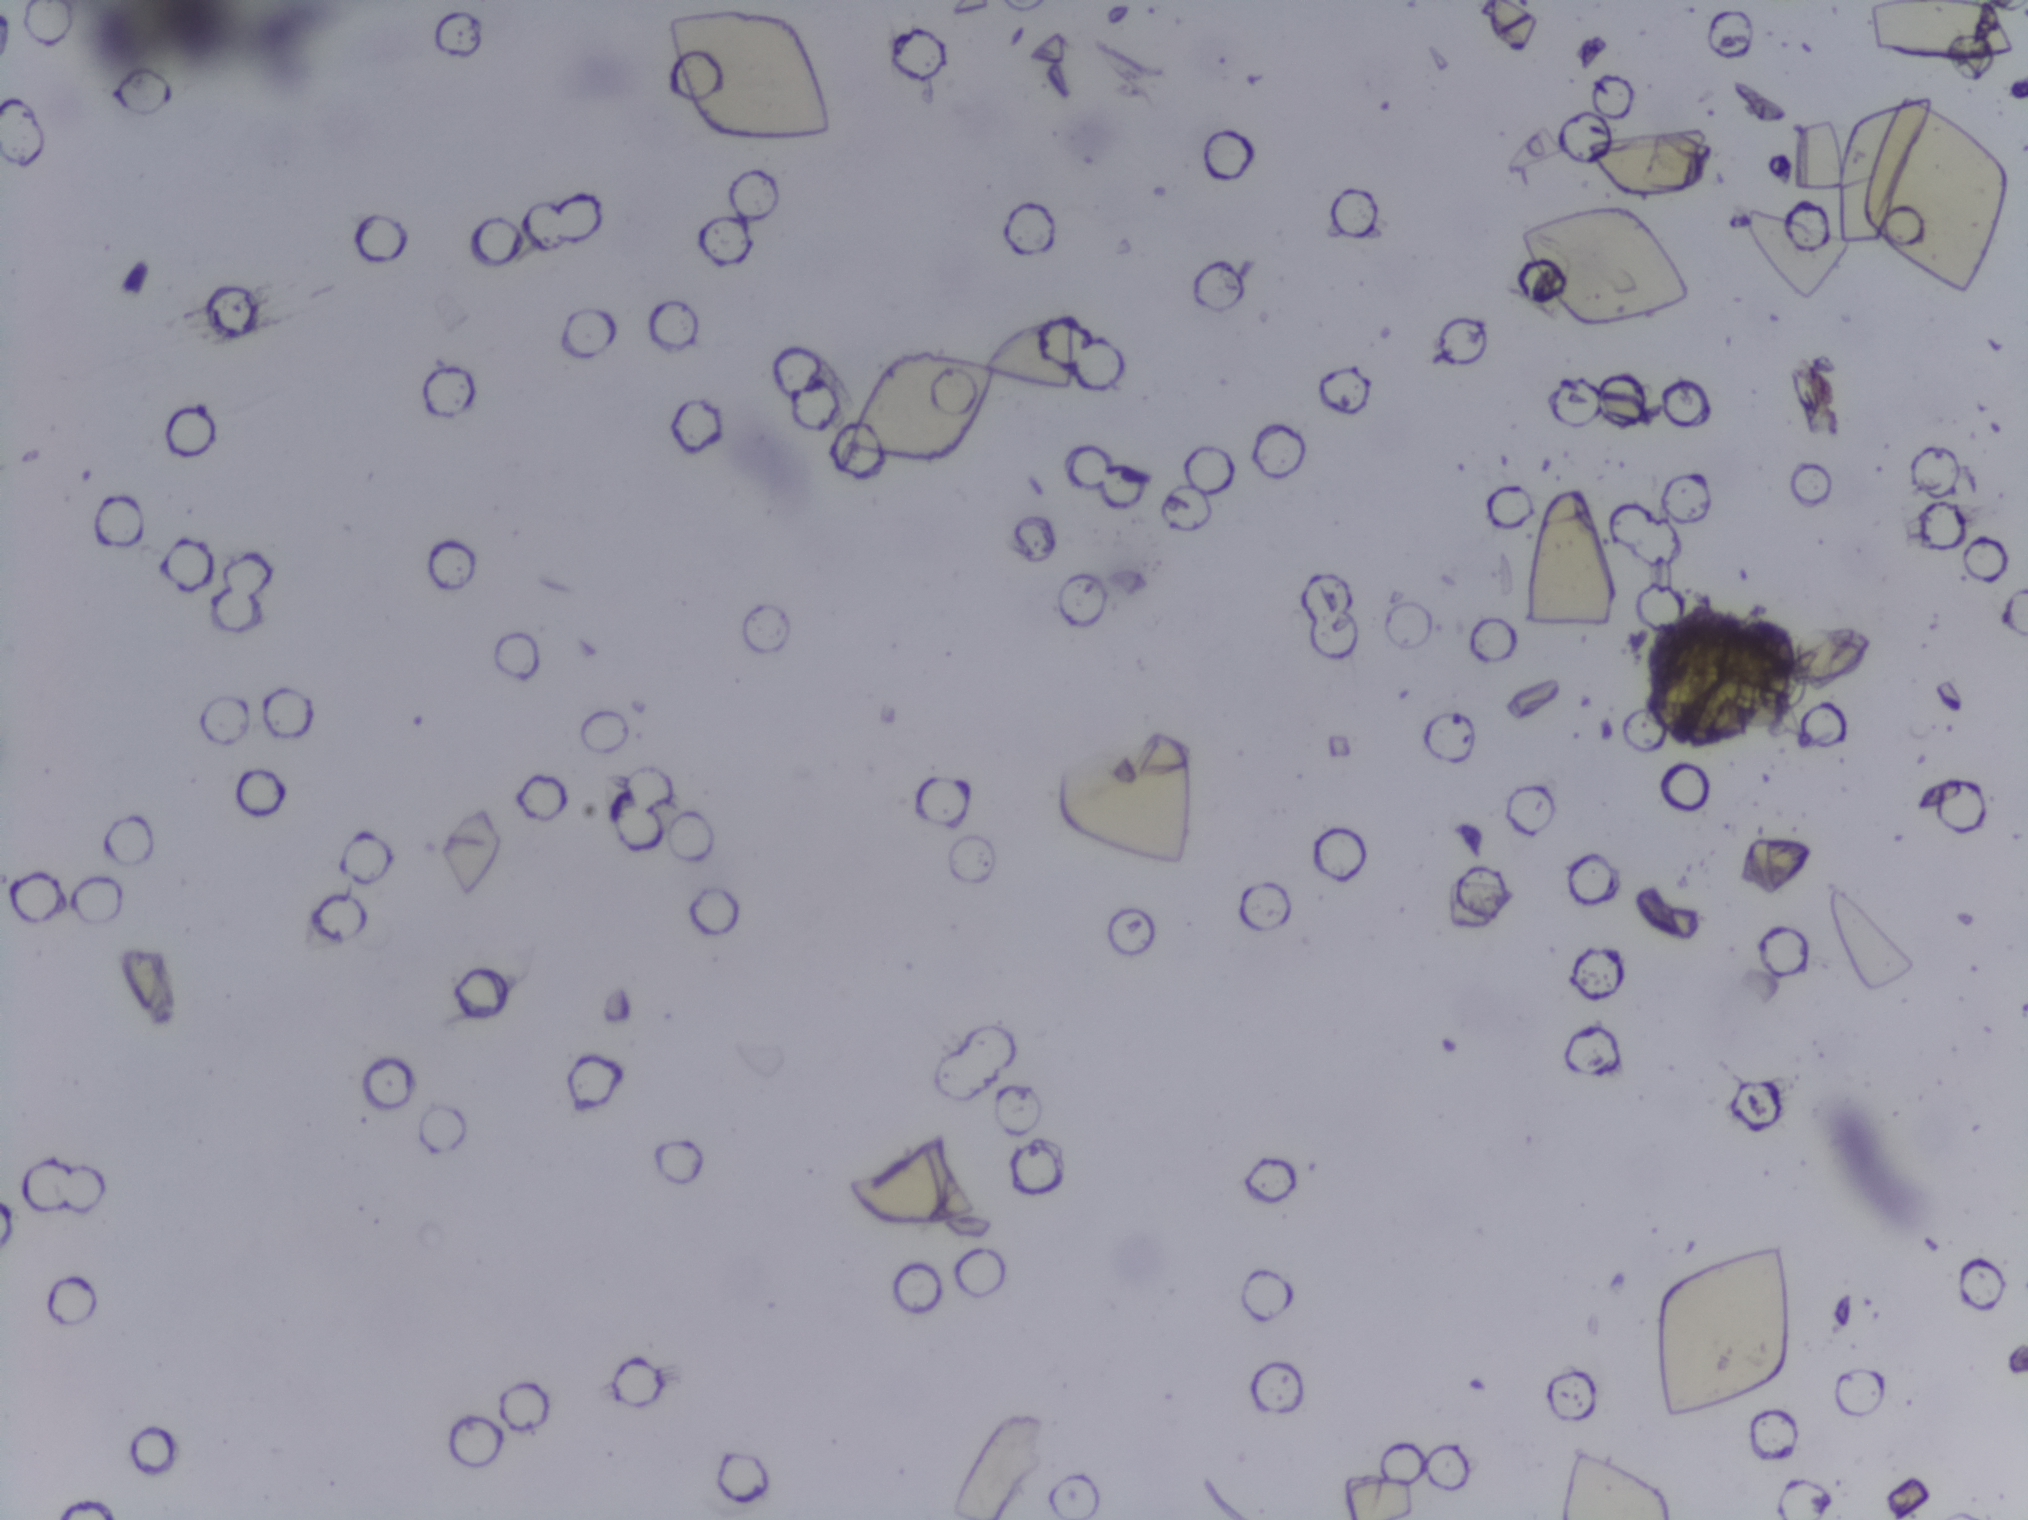
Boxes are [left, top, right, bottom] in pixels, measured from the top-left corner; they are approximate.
Schistosoma eggs: none outlined.
Urine filtration membrane under a 4× objective, photographed by an automated digital microscope. Field of view: about 1.5 mm wide and 1.1 mm high.